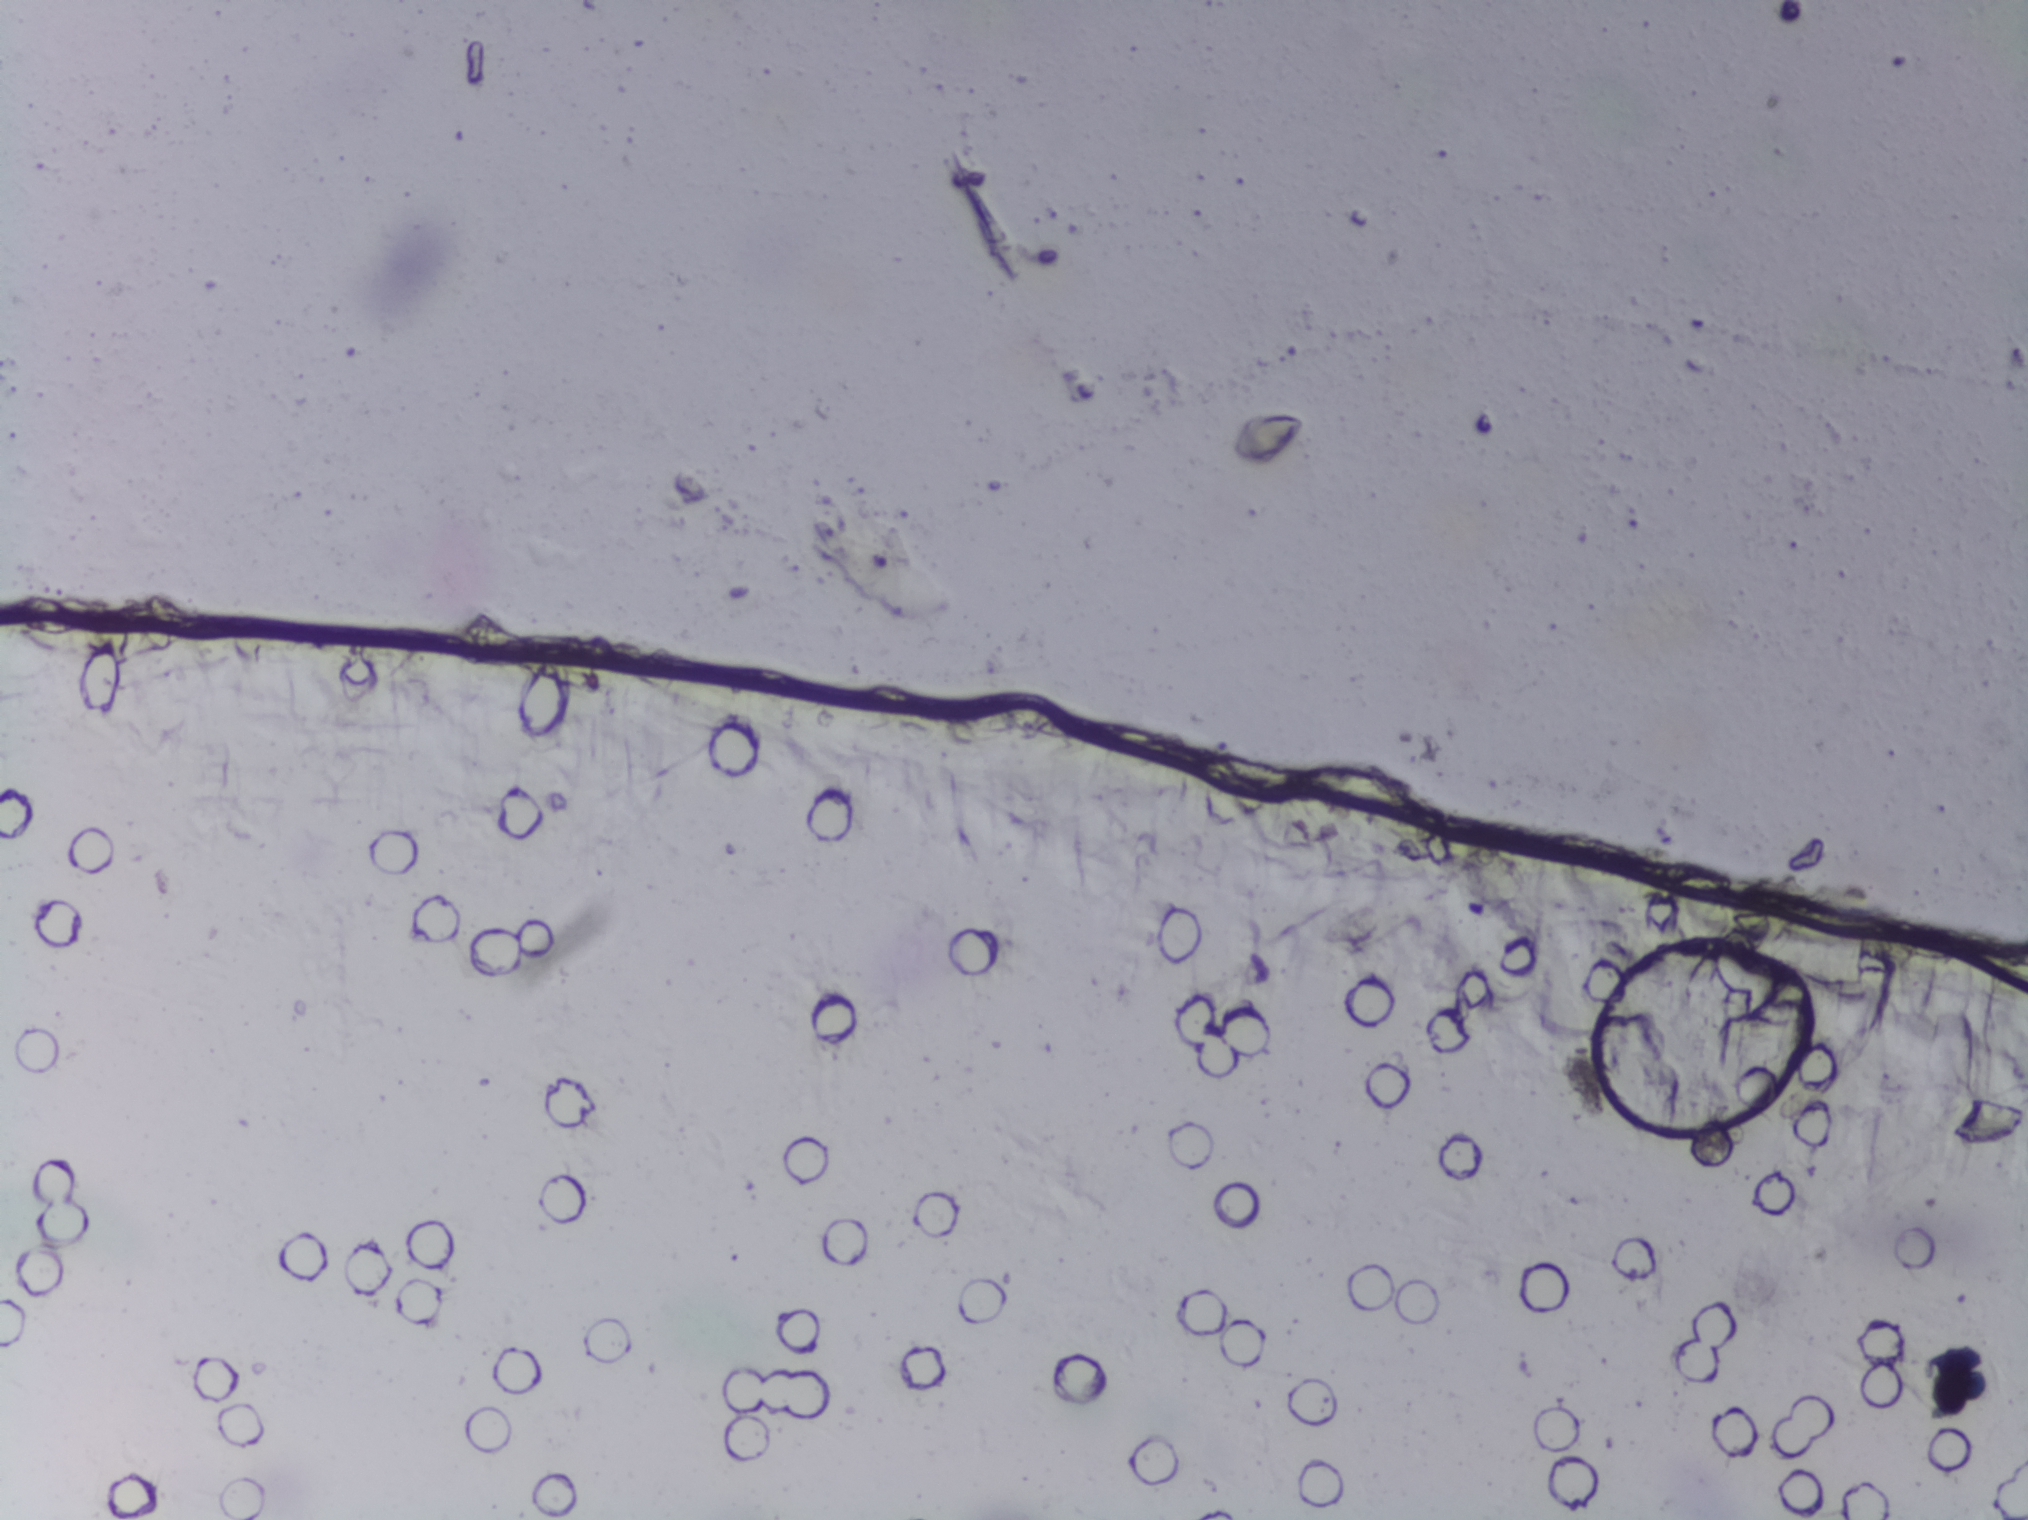
Microscope photograph (4× objective) of a membrane that a urine sample was filtered through.
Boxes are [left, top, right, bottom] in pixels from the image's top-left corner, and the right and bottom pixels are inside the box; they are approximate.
No area of this image was outlined as a Schistosoma egg.